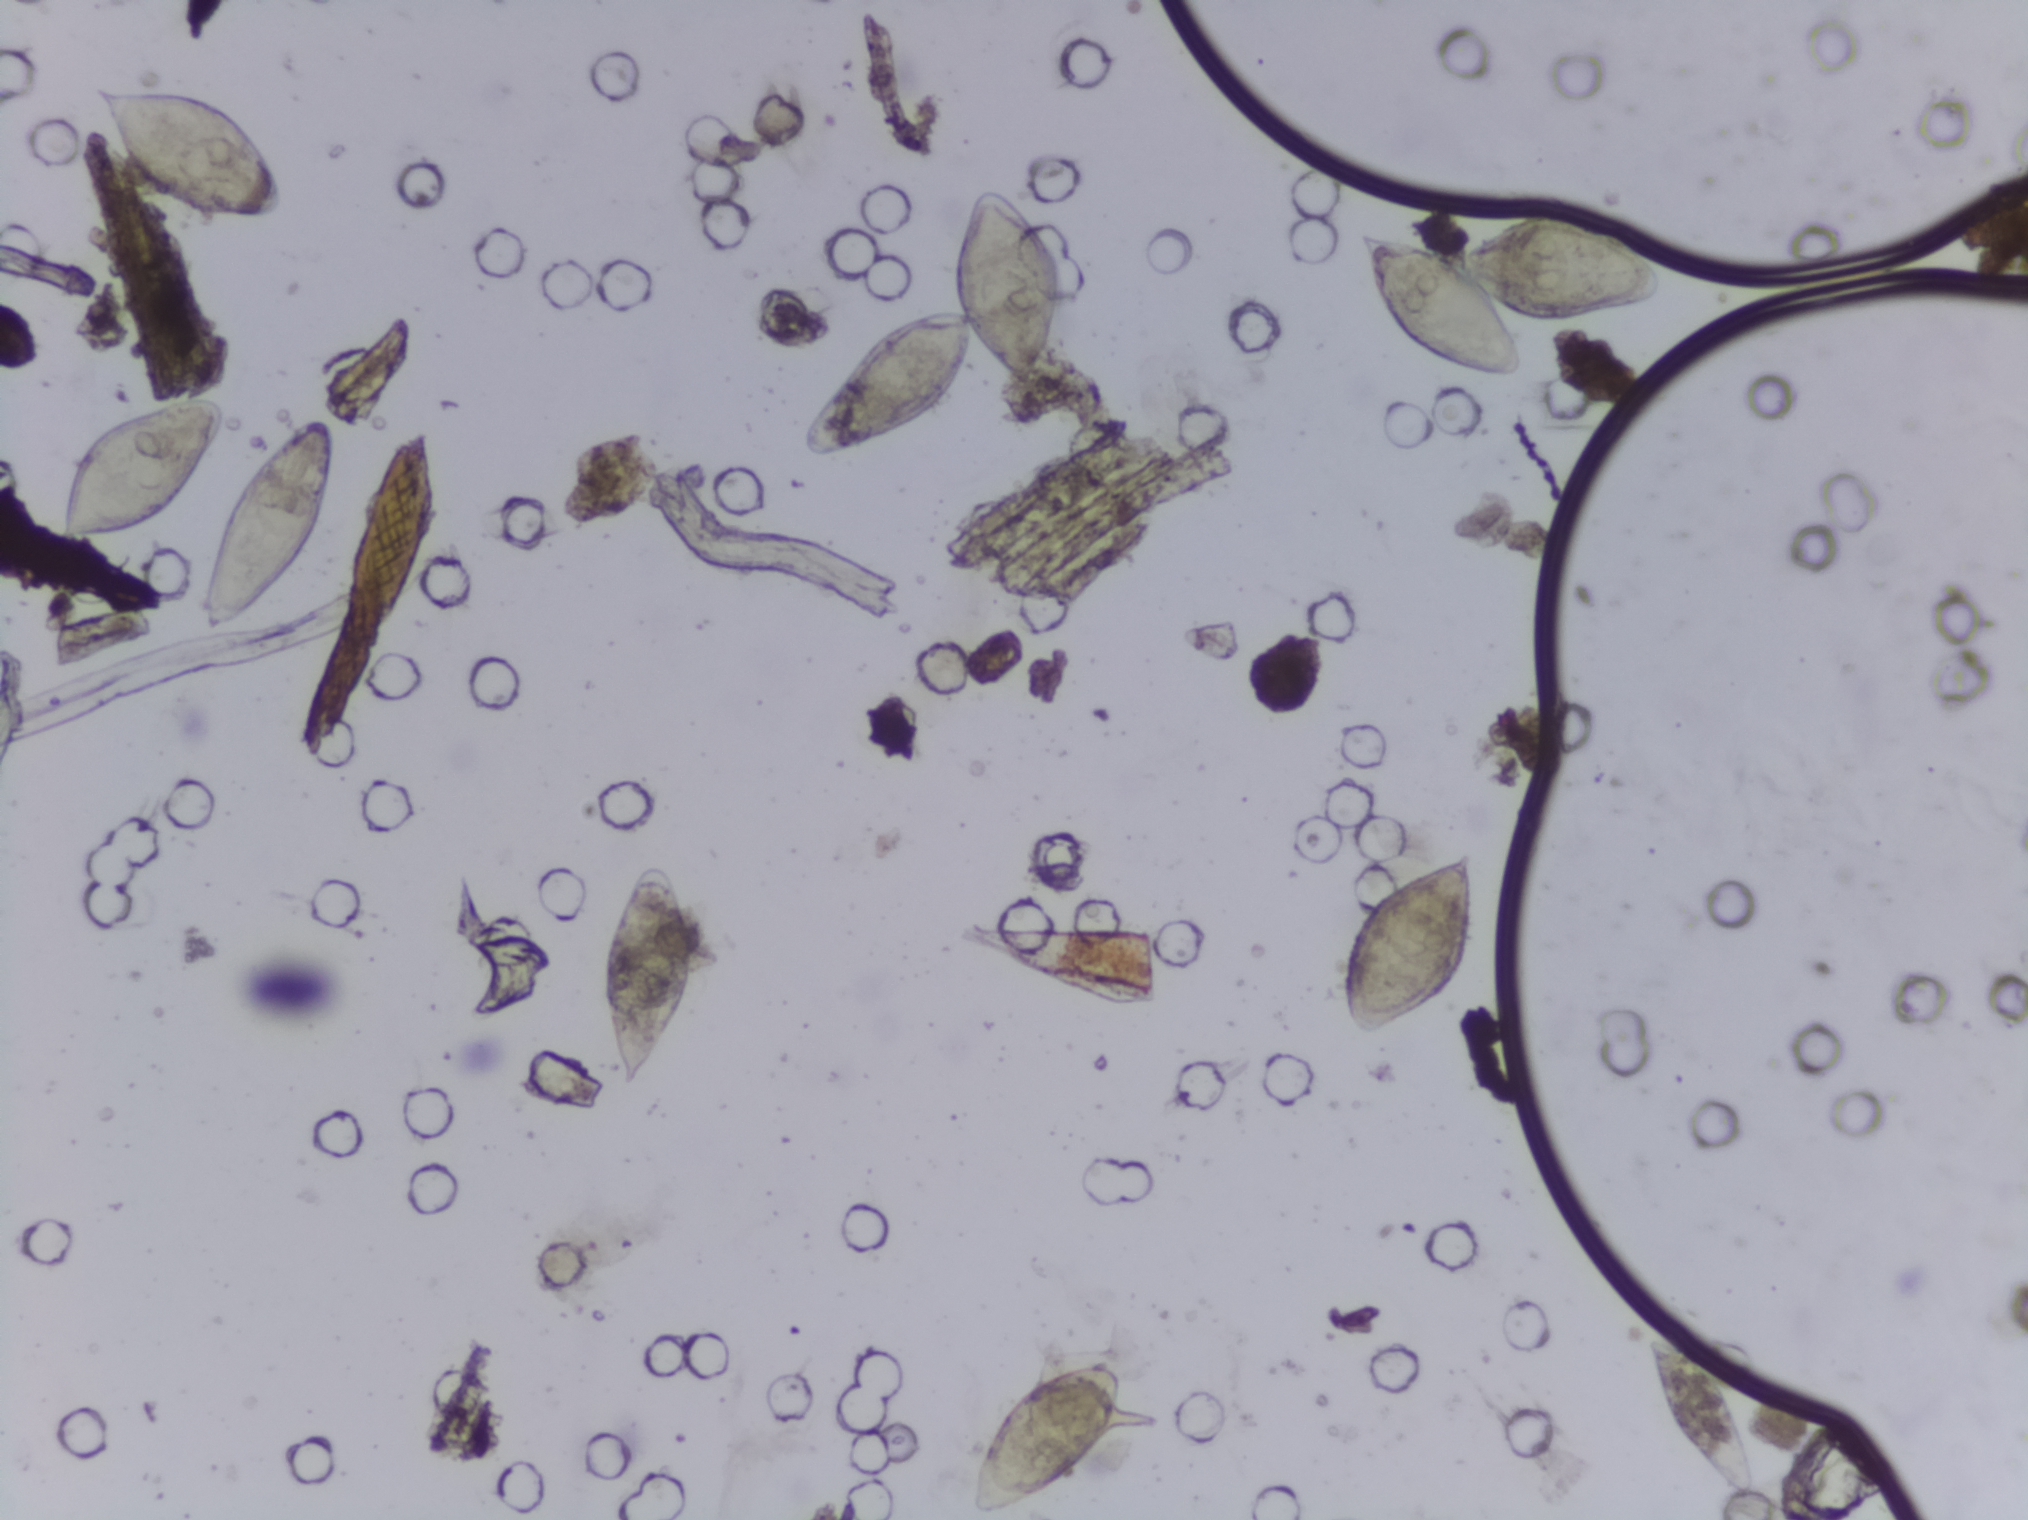
Urine filtration membrane under a 4× objective, photographed by an automated digital microscope.
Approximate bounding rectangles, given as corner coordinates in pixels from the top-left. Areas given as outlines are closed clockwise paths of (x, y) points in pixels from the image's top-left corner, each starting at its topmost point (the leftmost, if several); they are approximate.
Schistosoma eggs are outlined in nine areas of this image, listed from left to right: box (x1=59, y1=393, x2=224, y2=545); box (x1=92, y1=76, x2=294, y2=225); box (x1=192, y1=416, x2=338, y2=640); box (x1=604, y1=860, x2=703, y2=1091); outline (983, 185), (1003, 186), (1037, 213), (1066, 260), (1071, 306), (1041, 397), (1018, 396), (972, 342), (955, 398), (895, 446), (842, 466), (806, 462), (795, 446), (793, 425), (812, 393), (849, 364), (858, 343), (920, 313), (960, 308), (958, 231), (966, 204); box (x1=957, y1=1351, x2=1160, y2=1519) (reaching the bottom edge of the frame); box (x1=1336, y1=848, x2=1480, y2=1040); box (x1=1349, y1=204, x2=1664, y2=385); box (x1=1643, y1=1339, x2=1755, y2=1493). About 6.2% of the image's pixels are marked (the marked pixels themselves, not the boxes and the outline around them). Eggs that touch can end up inside the same outlined area. A marked egg may occasionally be S. mansoni rather than S. haematobium.